One field of view of a urine filter membrane, 4× objective, 2028 × 1520 pixels. The field of view is about 1.5 mm × 1.1 mm.
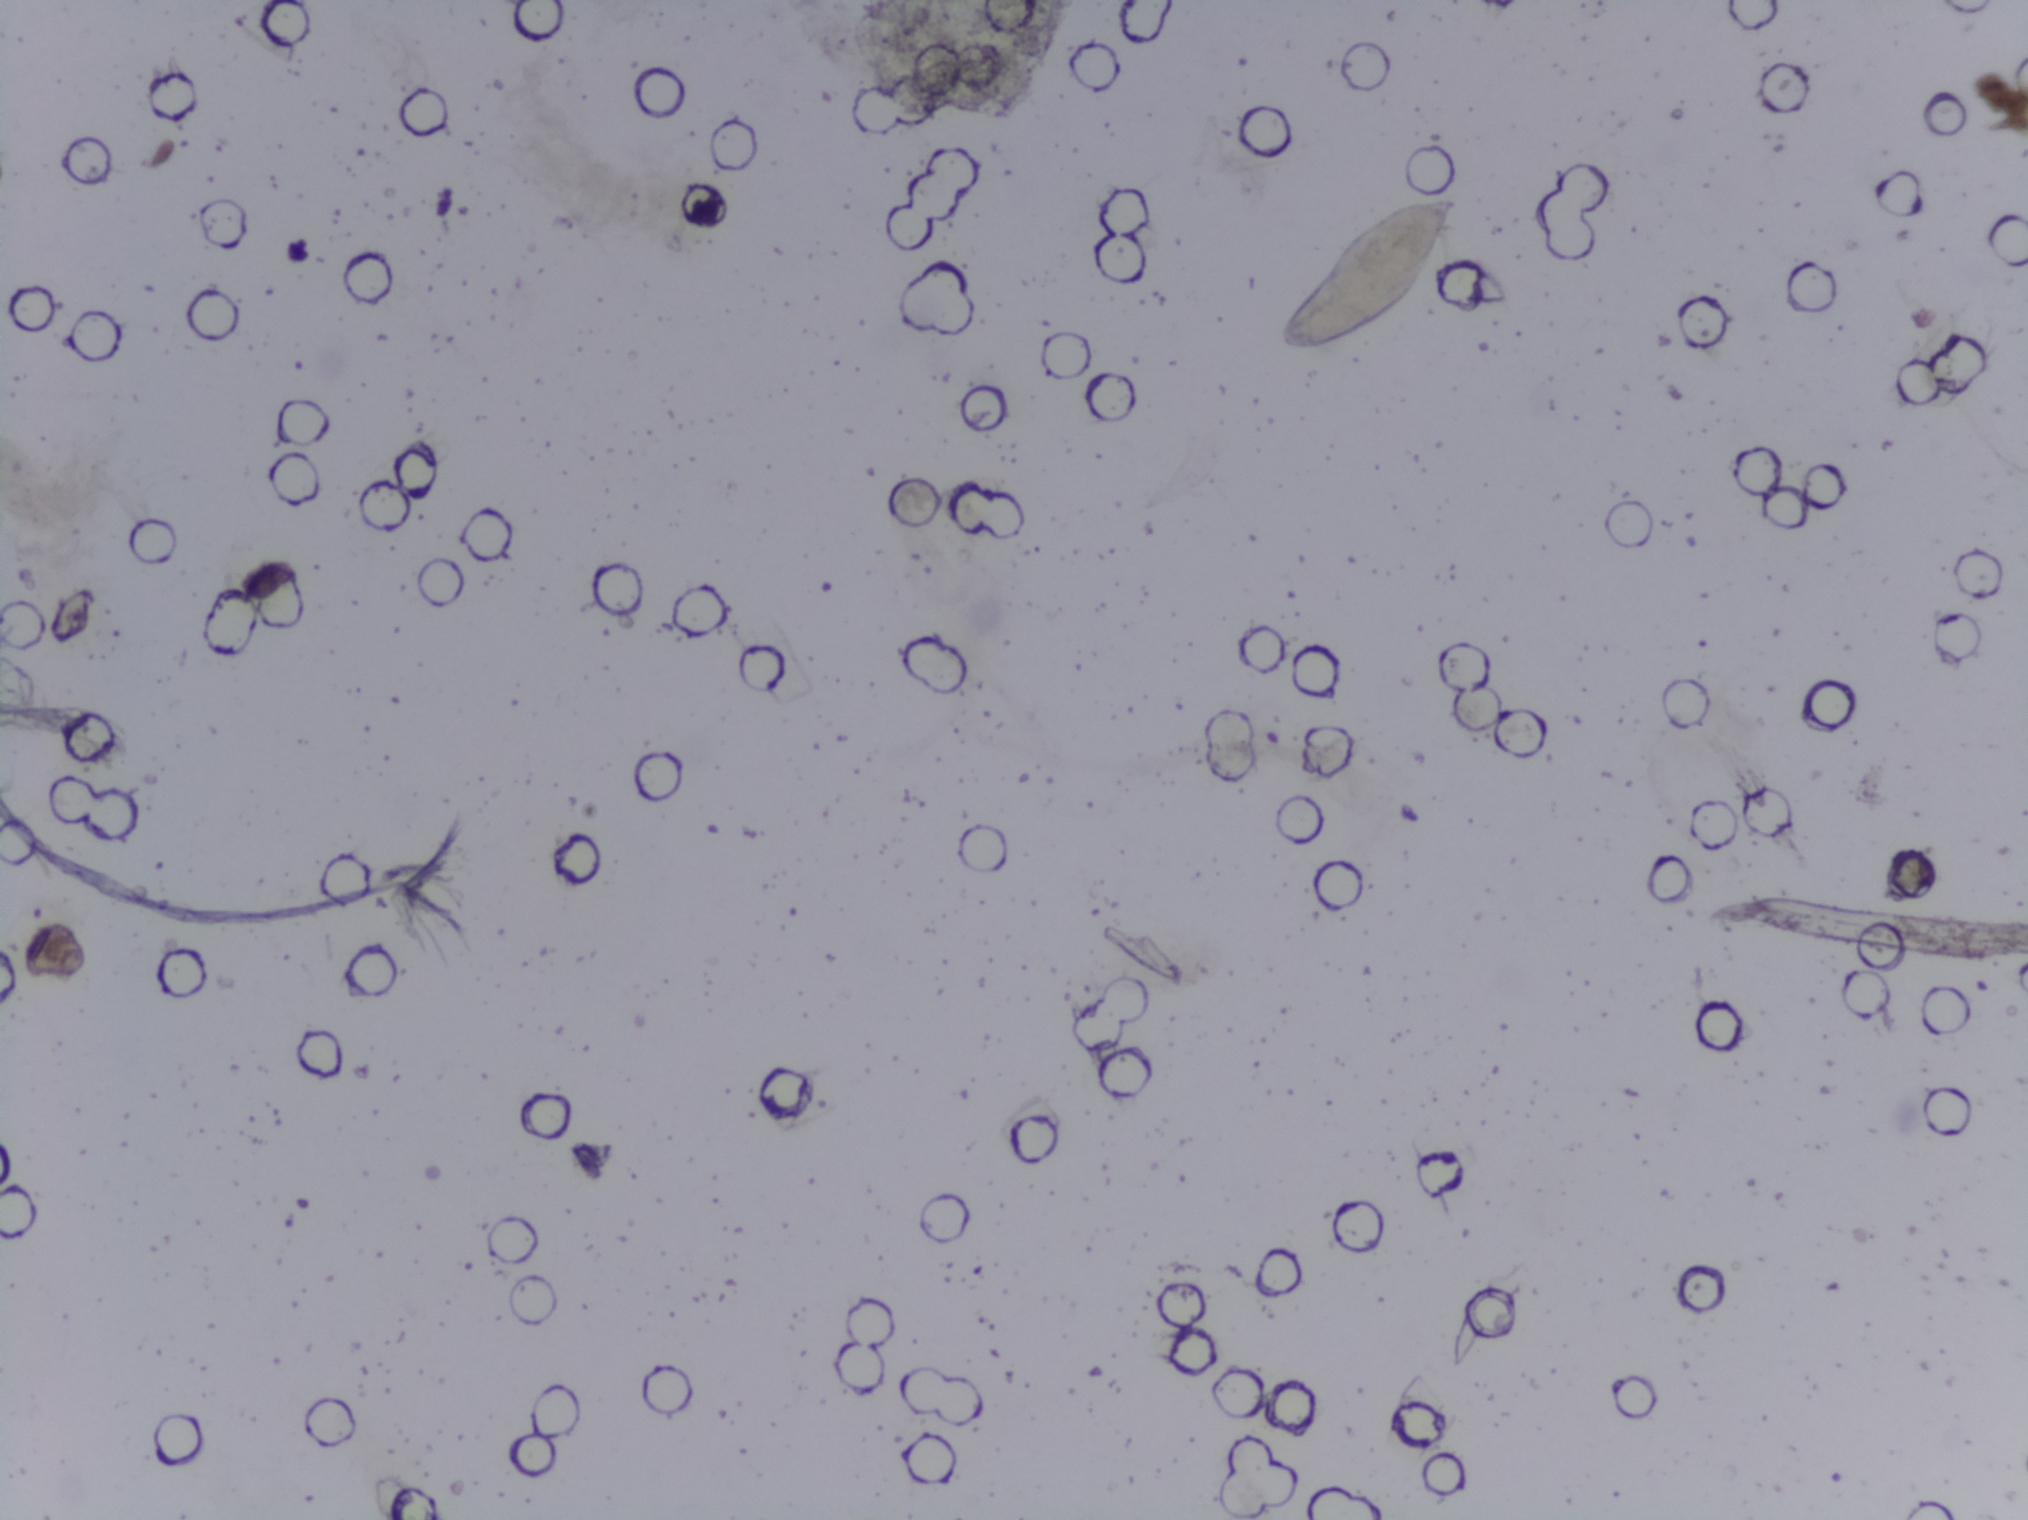
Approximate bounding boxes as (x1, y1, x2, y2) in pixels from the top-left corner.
Schistosoma eggs are outlined in the expert annotation at (1272, 191, 1461, 358). Marked pixels, not the box around them: about 0.6% of the image. Eggs that touch can end up inside the same outlined area.